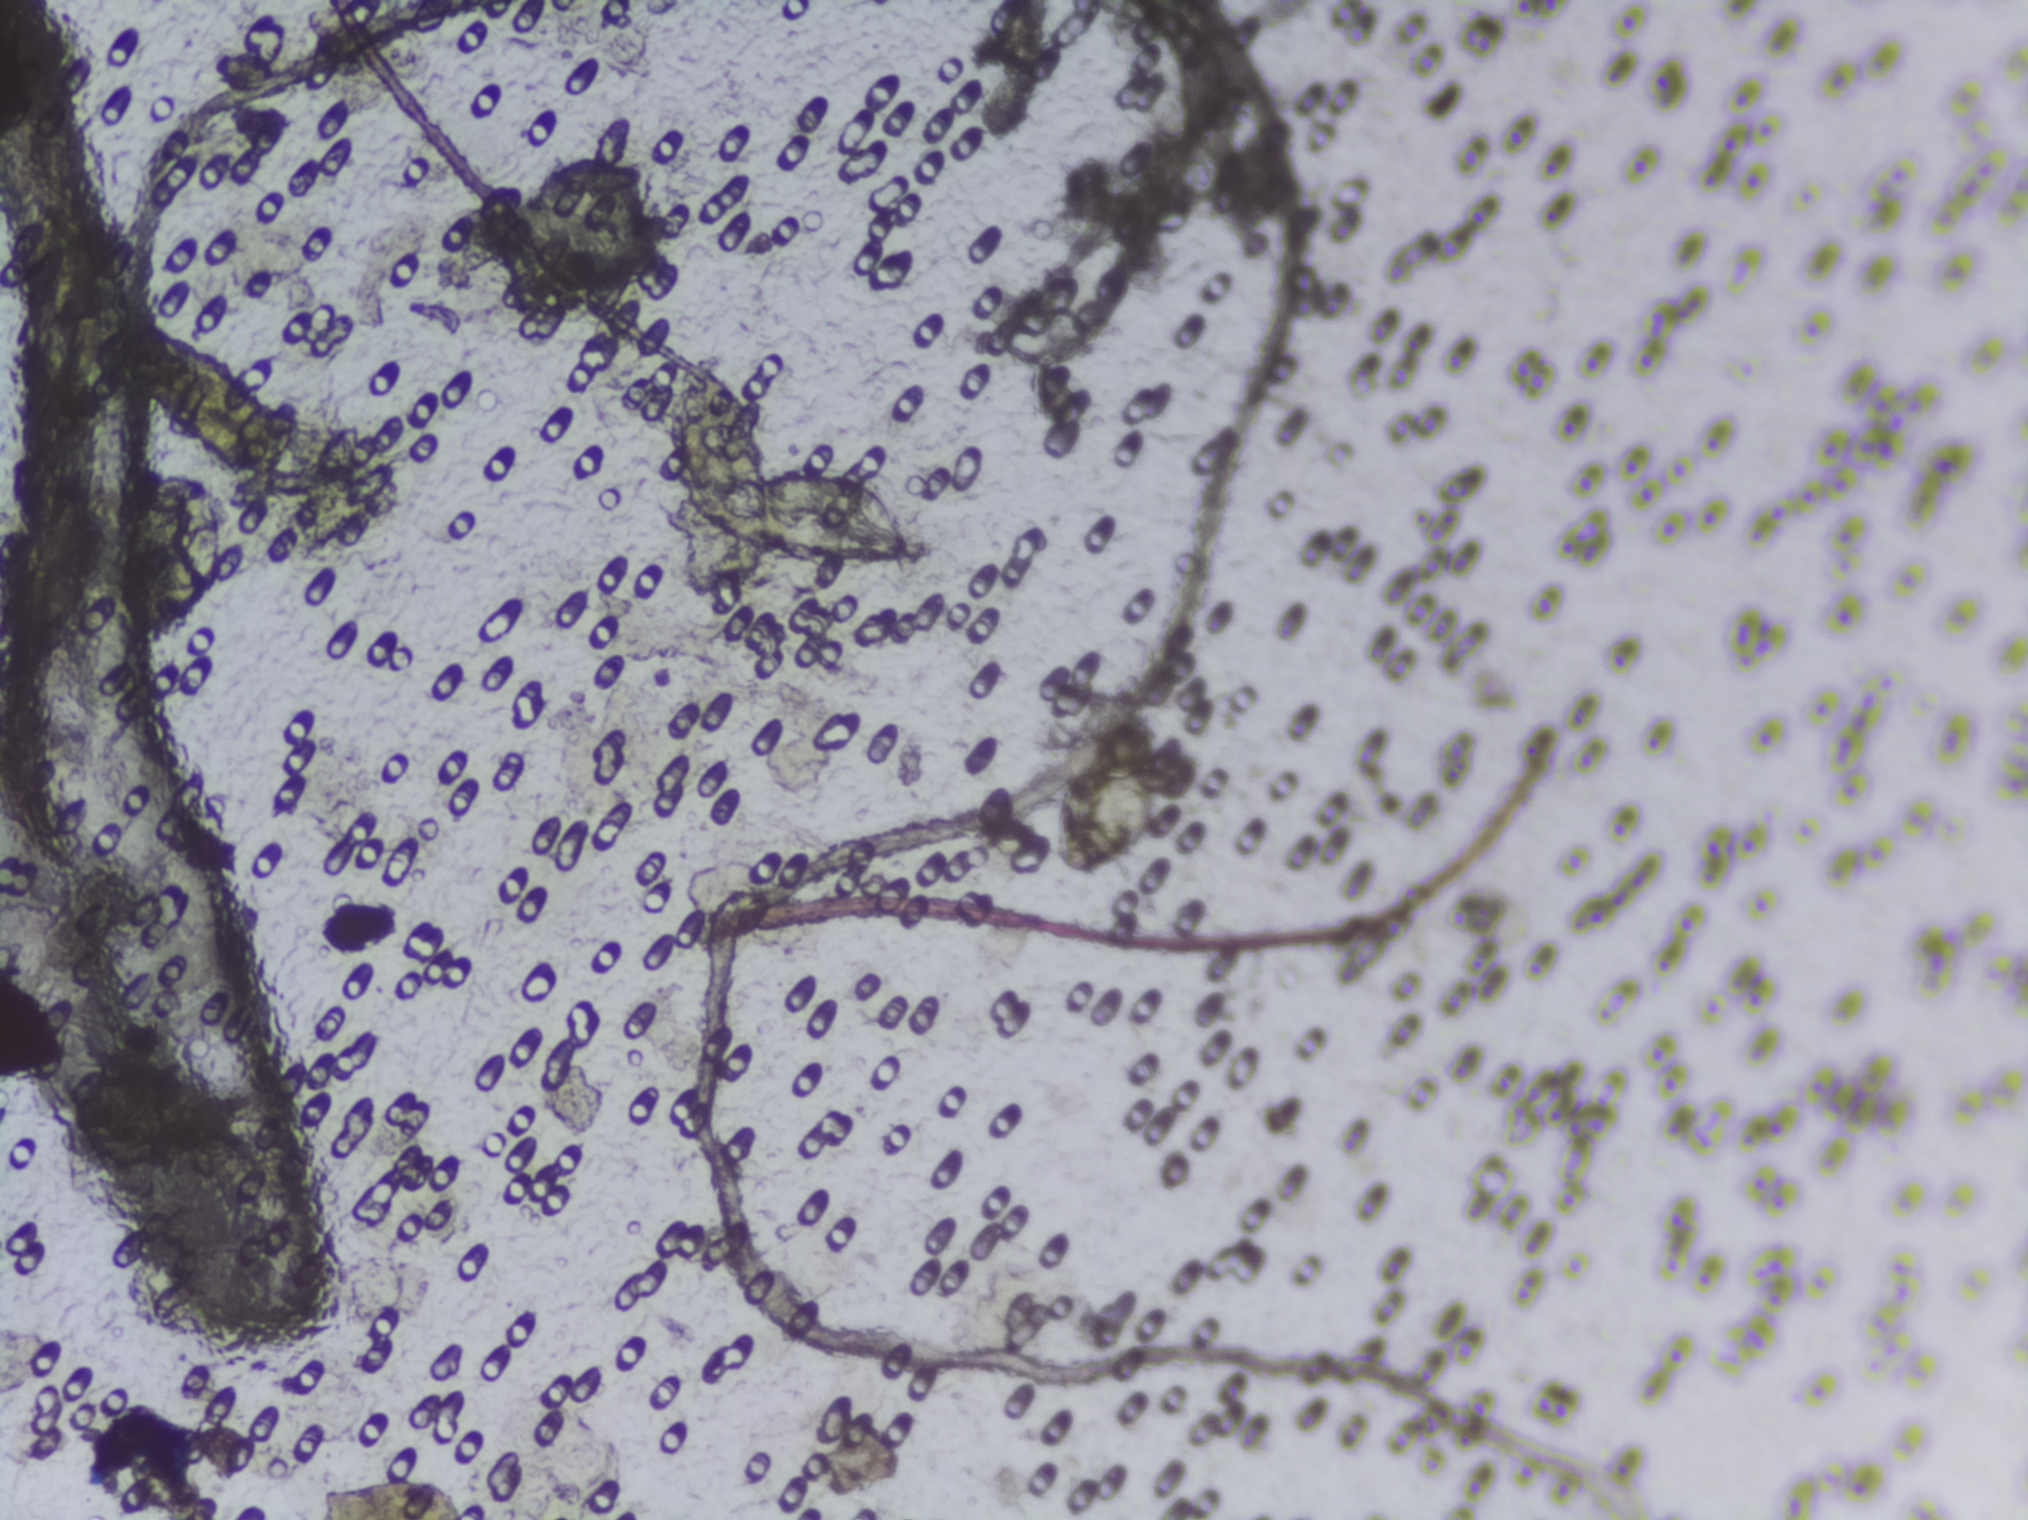
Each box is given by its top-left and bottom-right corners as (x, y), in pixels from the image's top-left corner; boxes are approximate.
The expert annotation outlines Schistosoma eggs at top-left (693, 470), bottom-right (918, 568) and top-left (1046, 683), bottom-right (1173, 865) (left to right). Eggs that touch can end up inside the same outlined area.
Microscope photograph (4× objective) of a membrane that a urine sample was filtered through. Field of view: about 1.5 mm wide and 1.1 mm high.